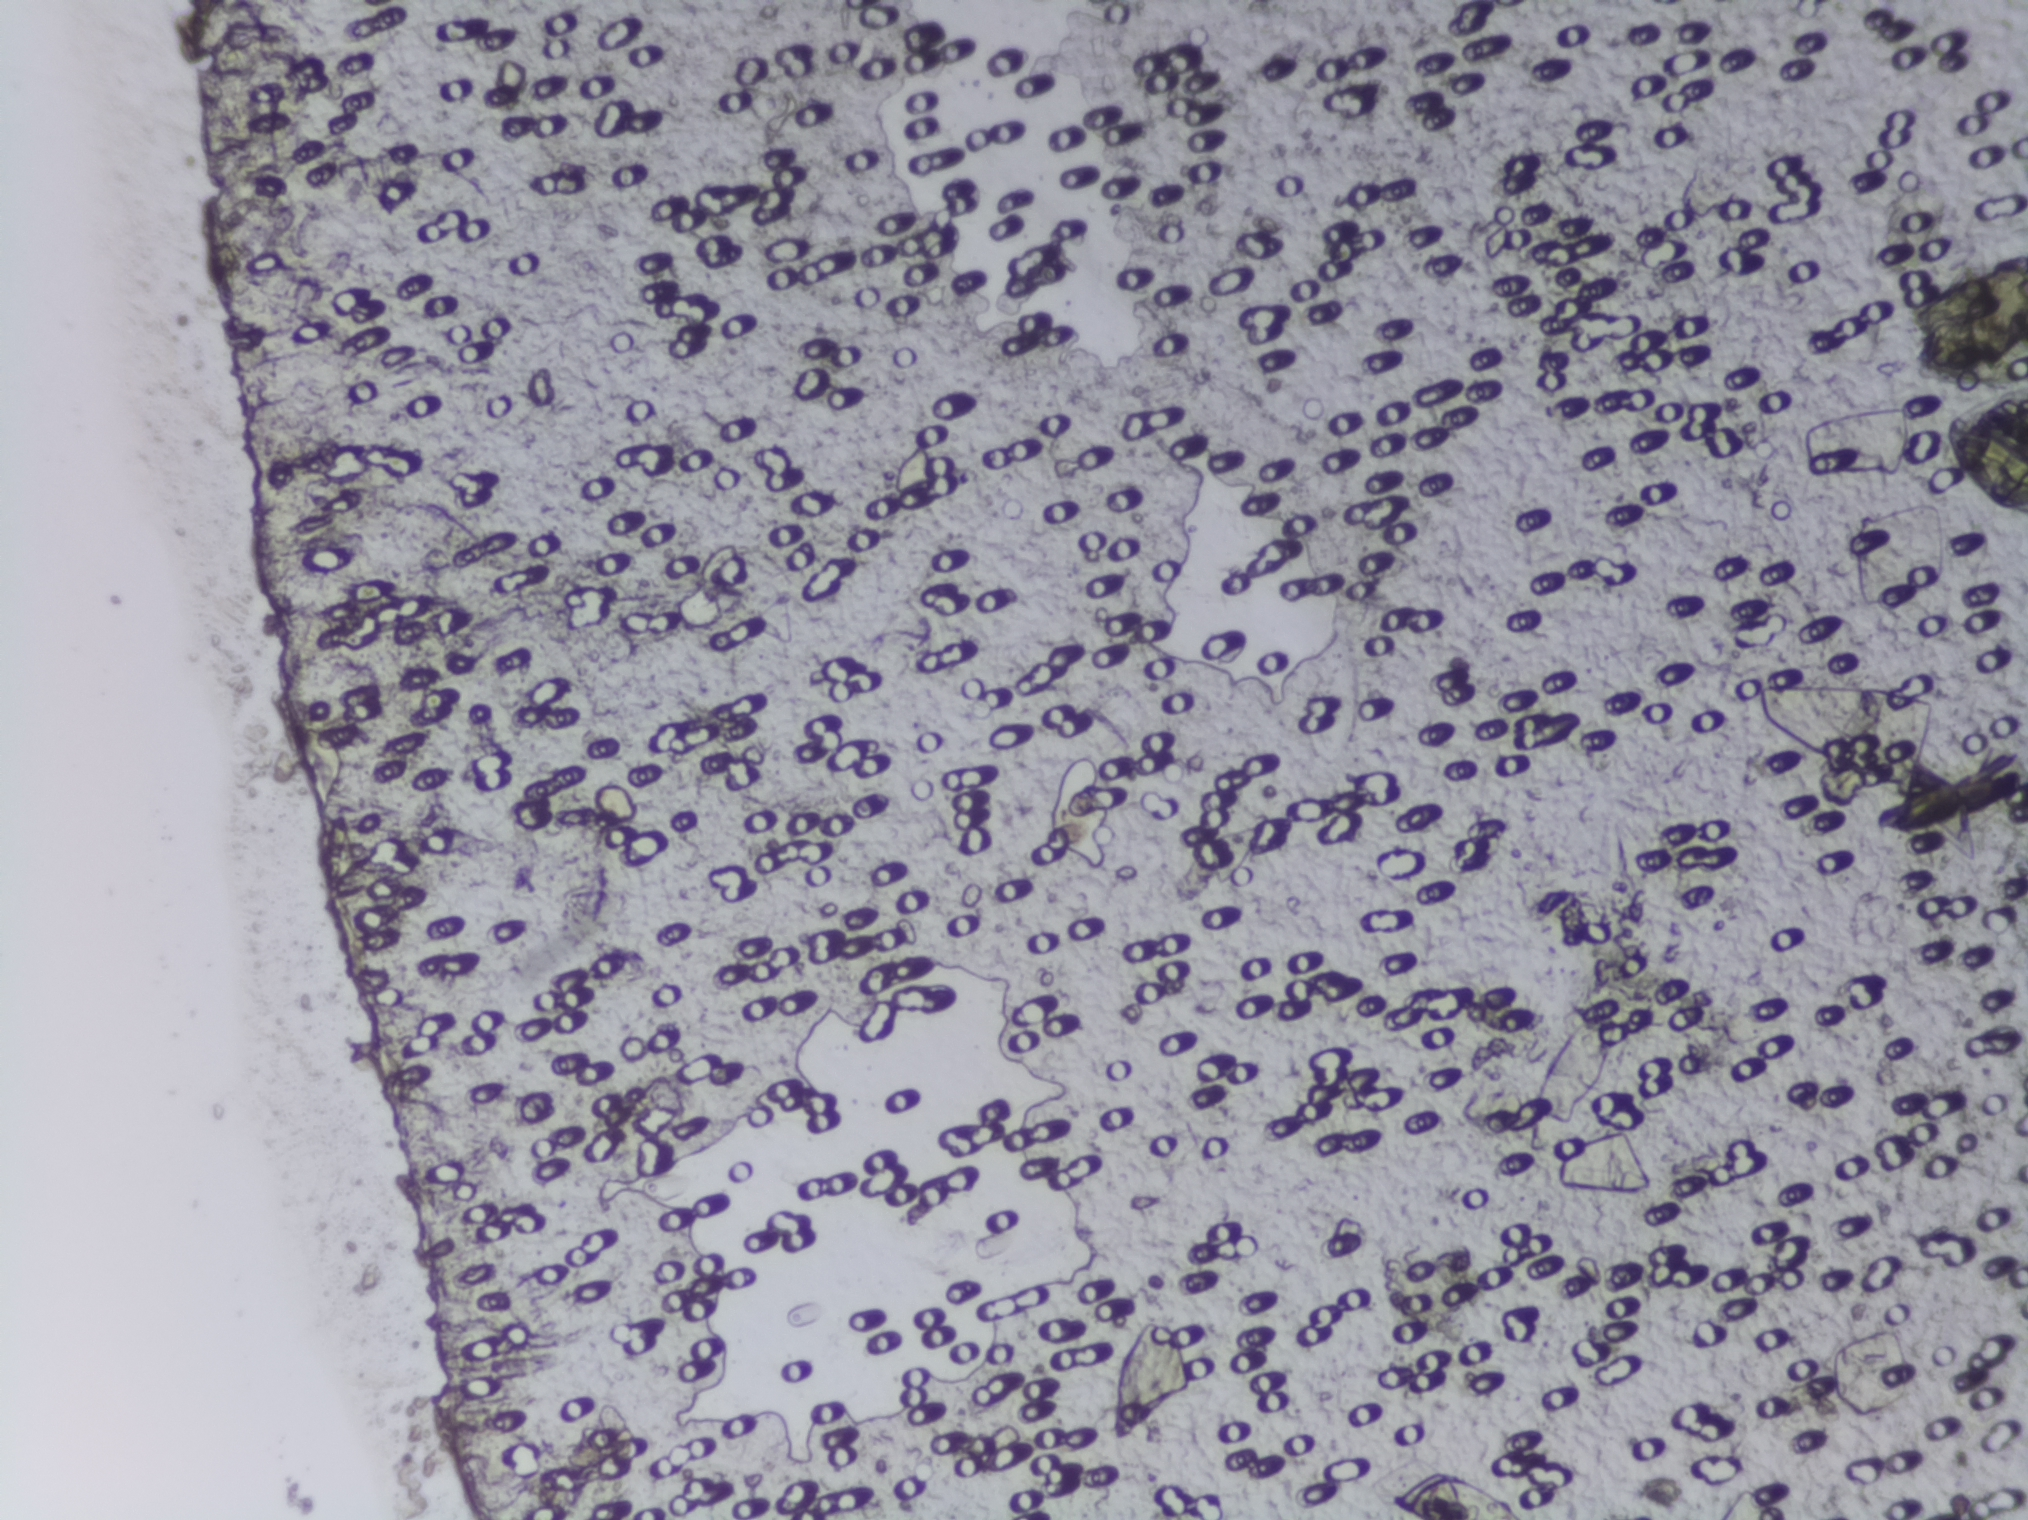
Urine filtration membrane under a 4× objective, photographed by an automated digital microscope.
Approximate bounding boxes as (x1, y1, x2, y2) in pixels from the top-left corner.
One area of this image is outlined as Schistosoma eggs: (1902, 254, 2027, 382) (reaching the right edge of the frame). The marked pixels themselves, not the box around them, cover about 0.4% of the image. A single outlined area may contain several eggs. A marked egg may occasionally be S. mansoni rather than S. haematobium.